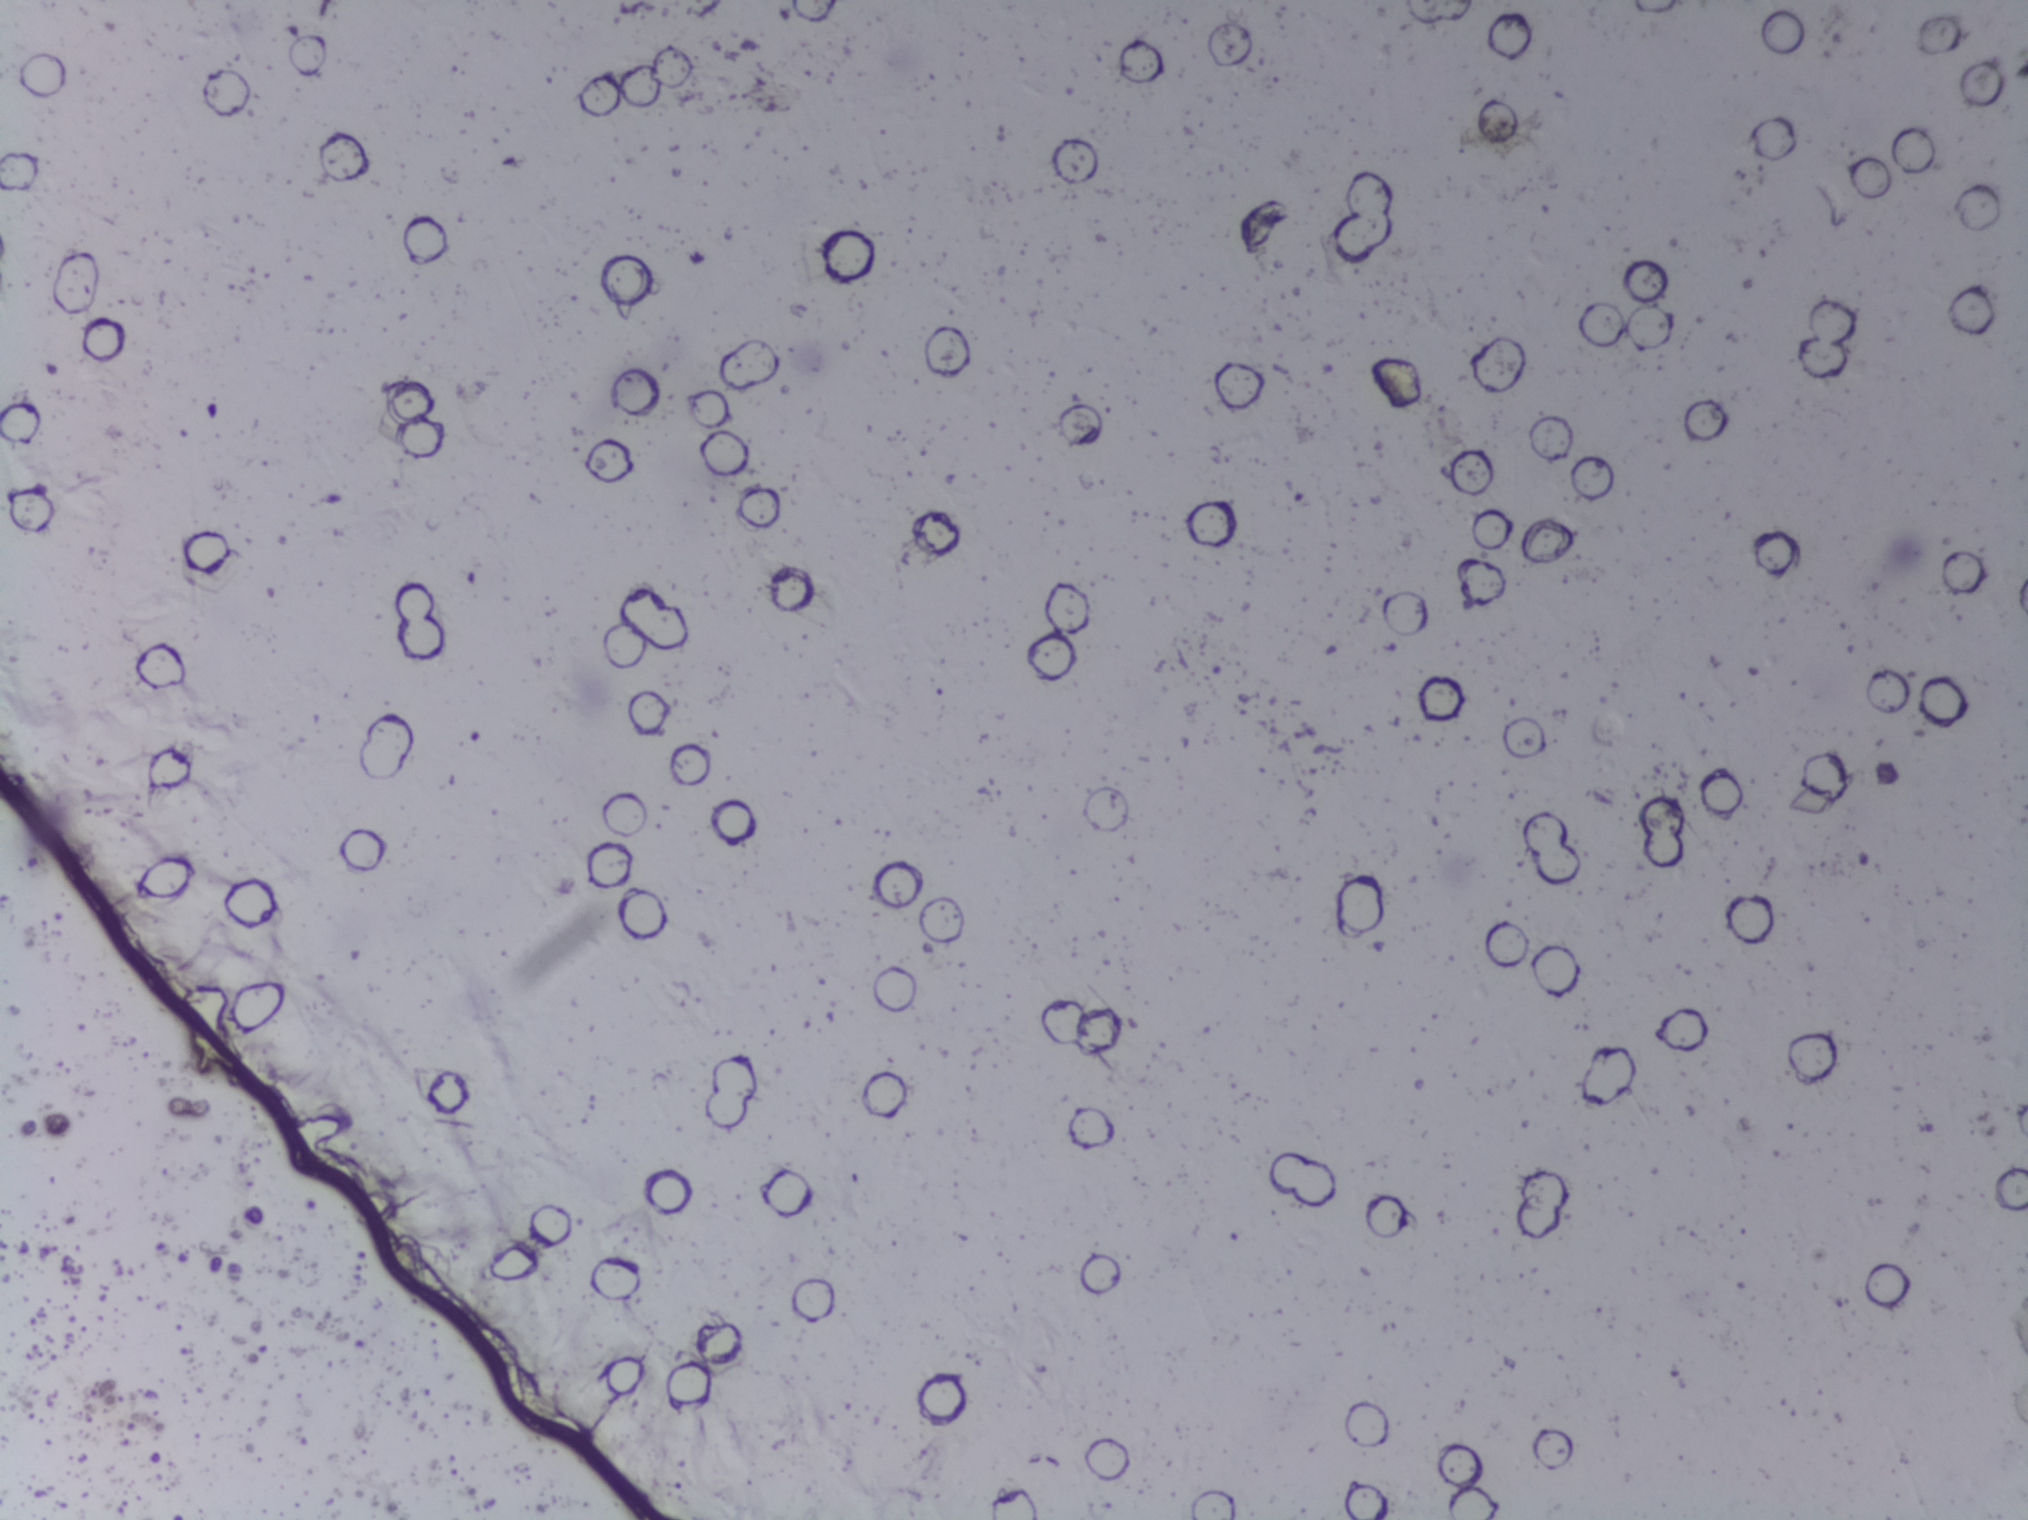
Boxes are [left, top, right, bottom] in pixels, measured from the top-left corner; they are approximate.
No Schistosoma egg is outlined in this image's expert annotation.
Photograph from an automated digital microscope: urine filter membrane, 4× objective.